Photomicrograph of a urine filtration membrane, 4× objective.
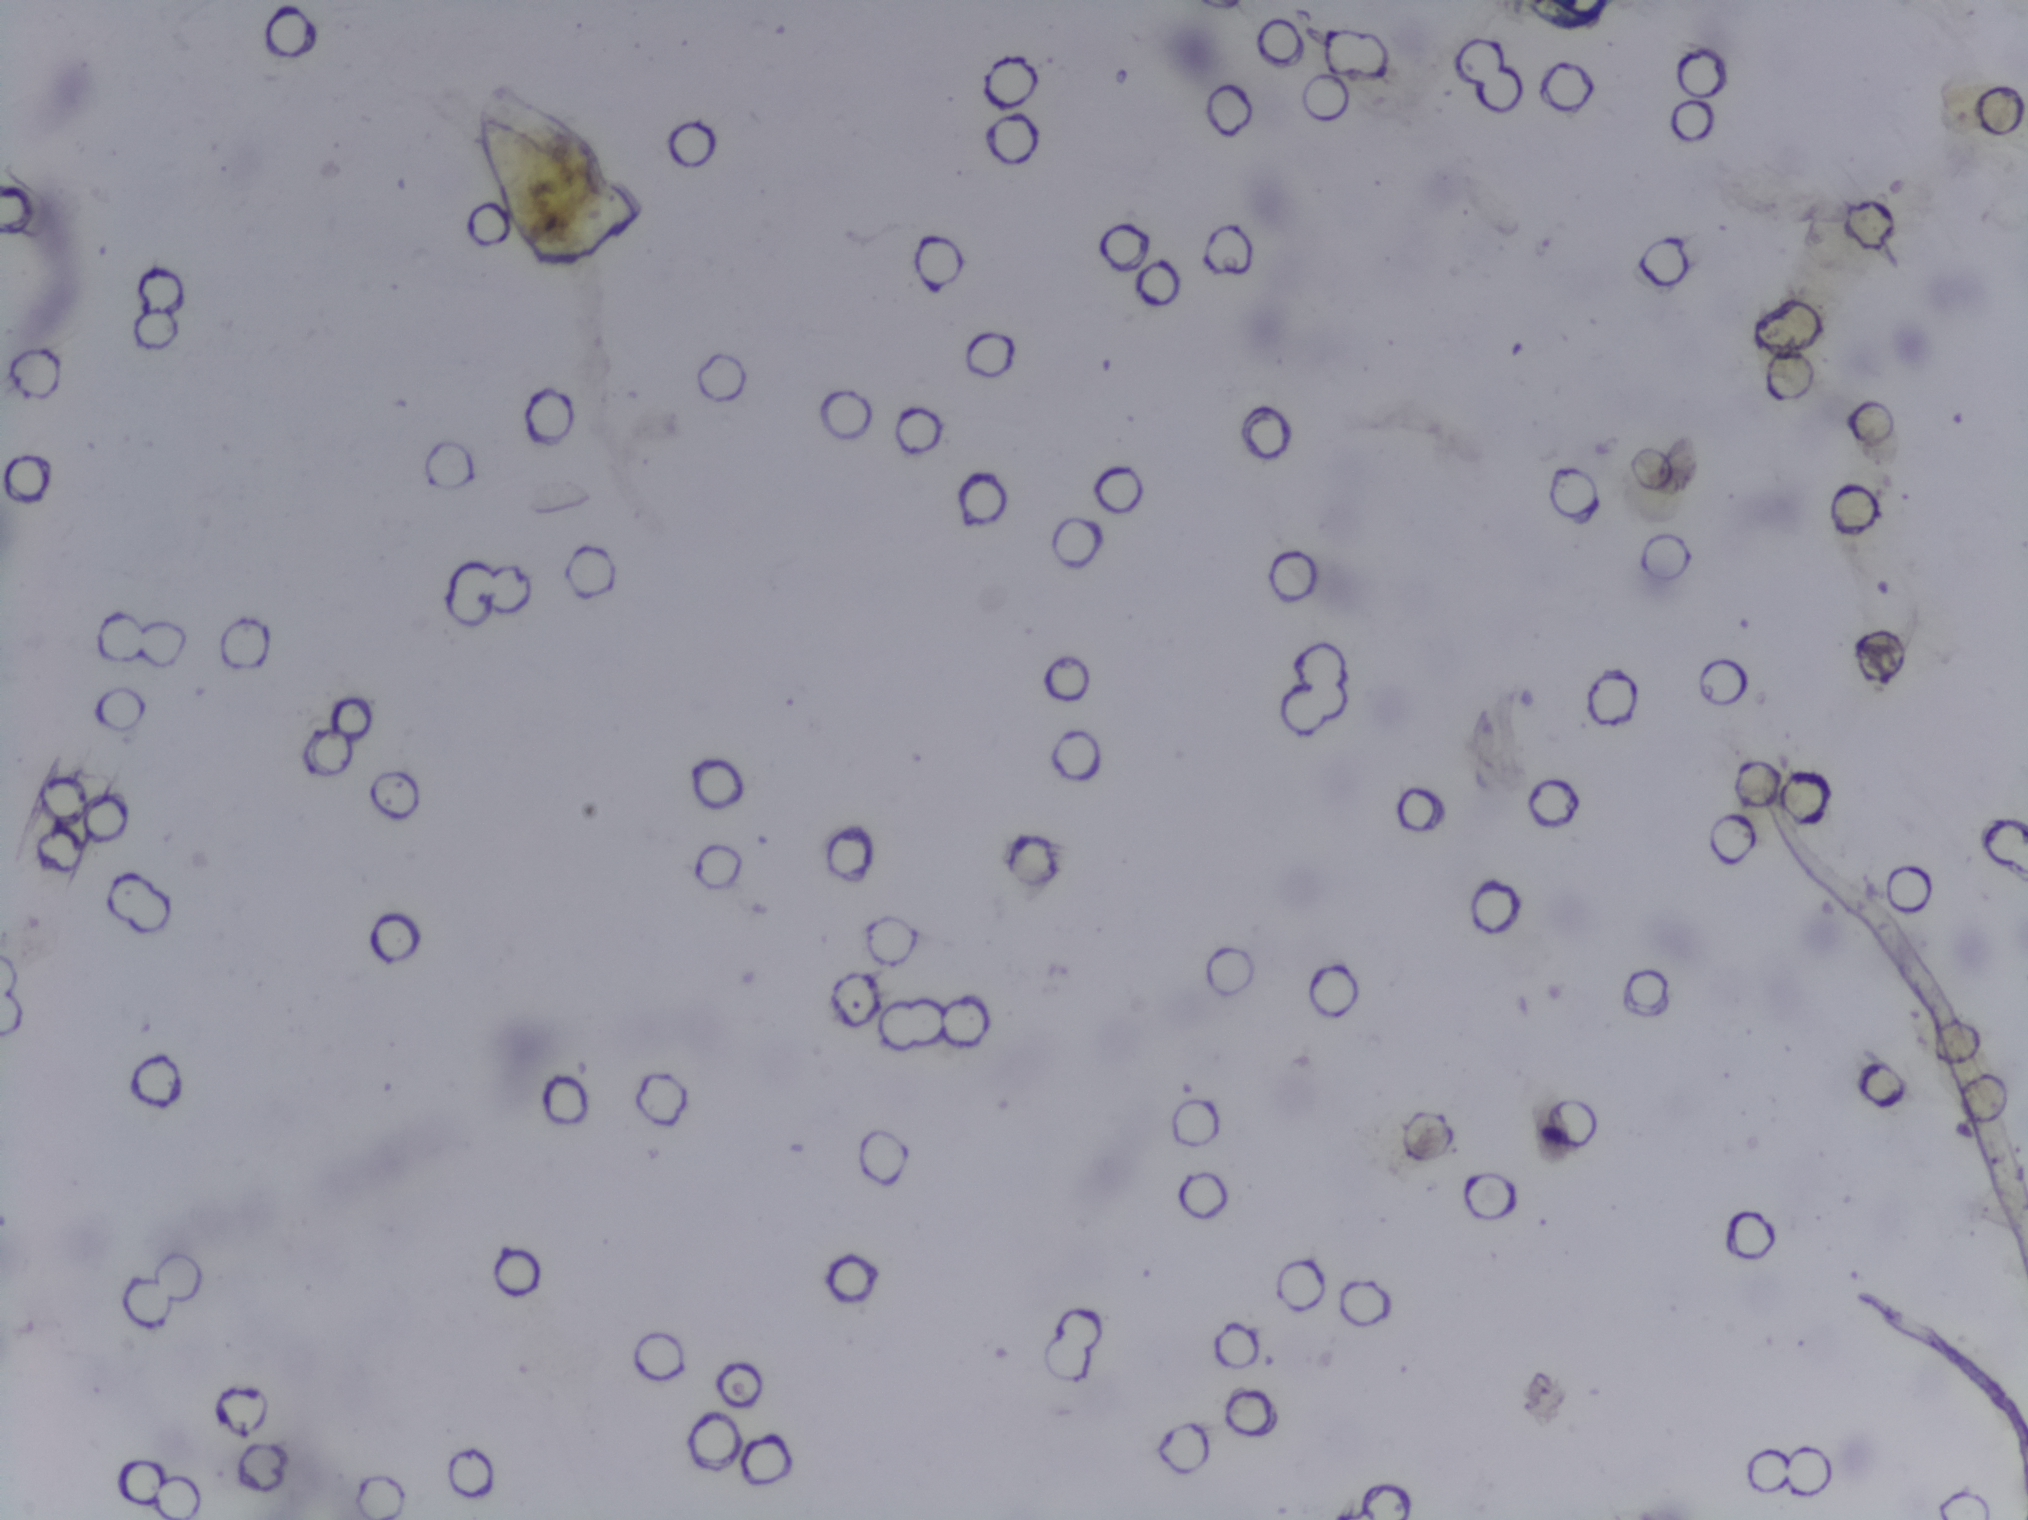
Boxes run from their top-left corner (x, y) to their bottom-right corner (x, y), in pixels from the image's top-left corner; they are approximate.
The expert annotation marks no Schistosoma egg in this field of view.